Microscope photograph (4× objective) of a membrane that a urine sample was filtered through.
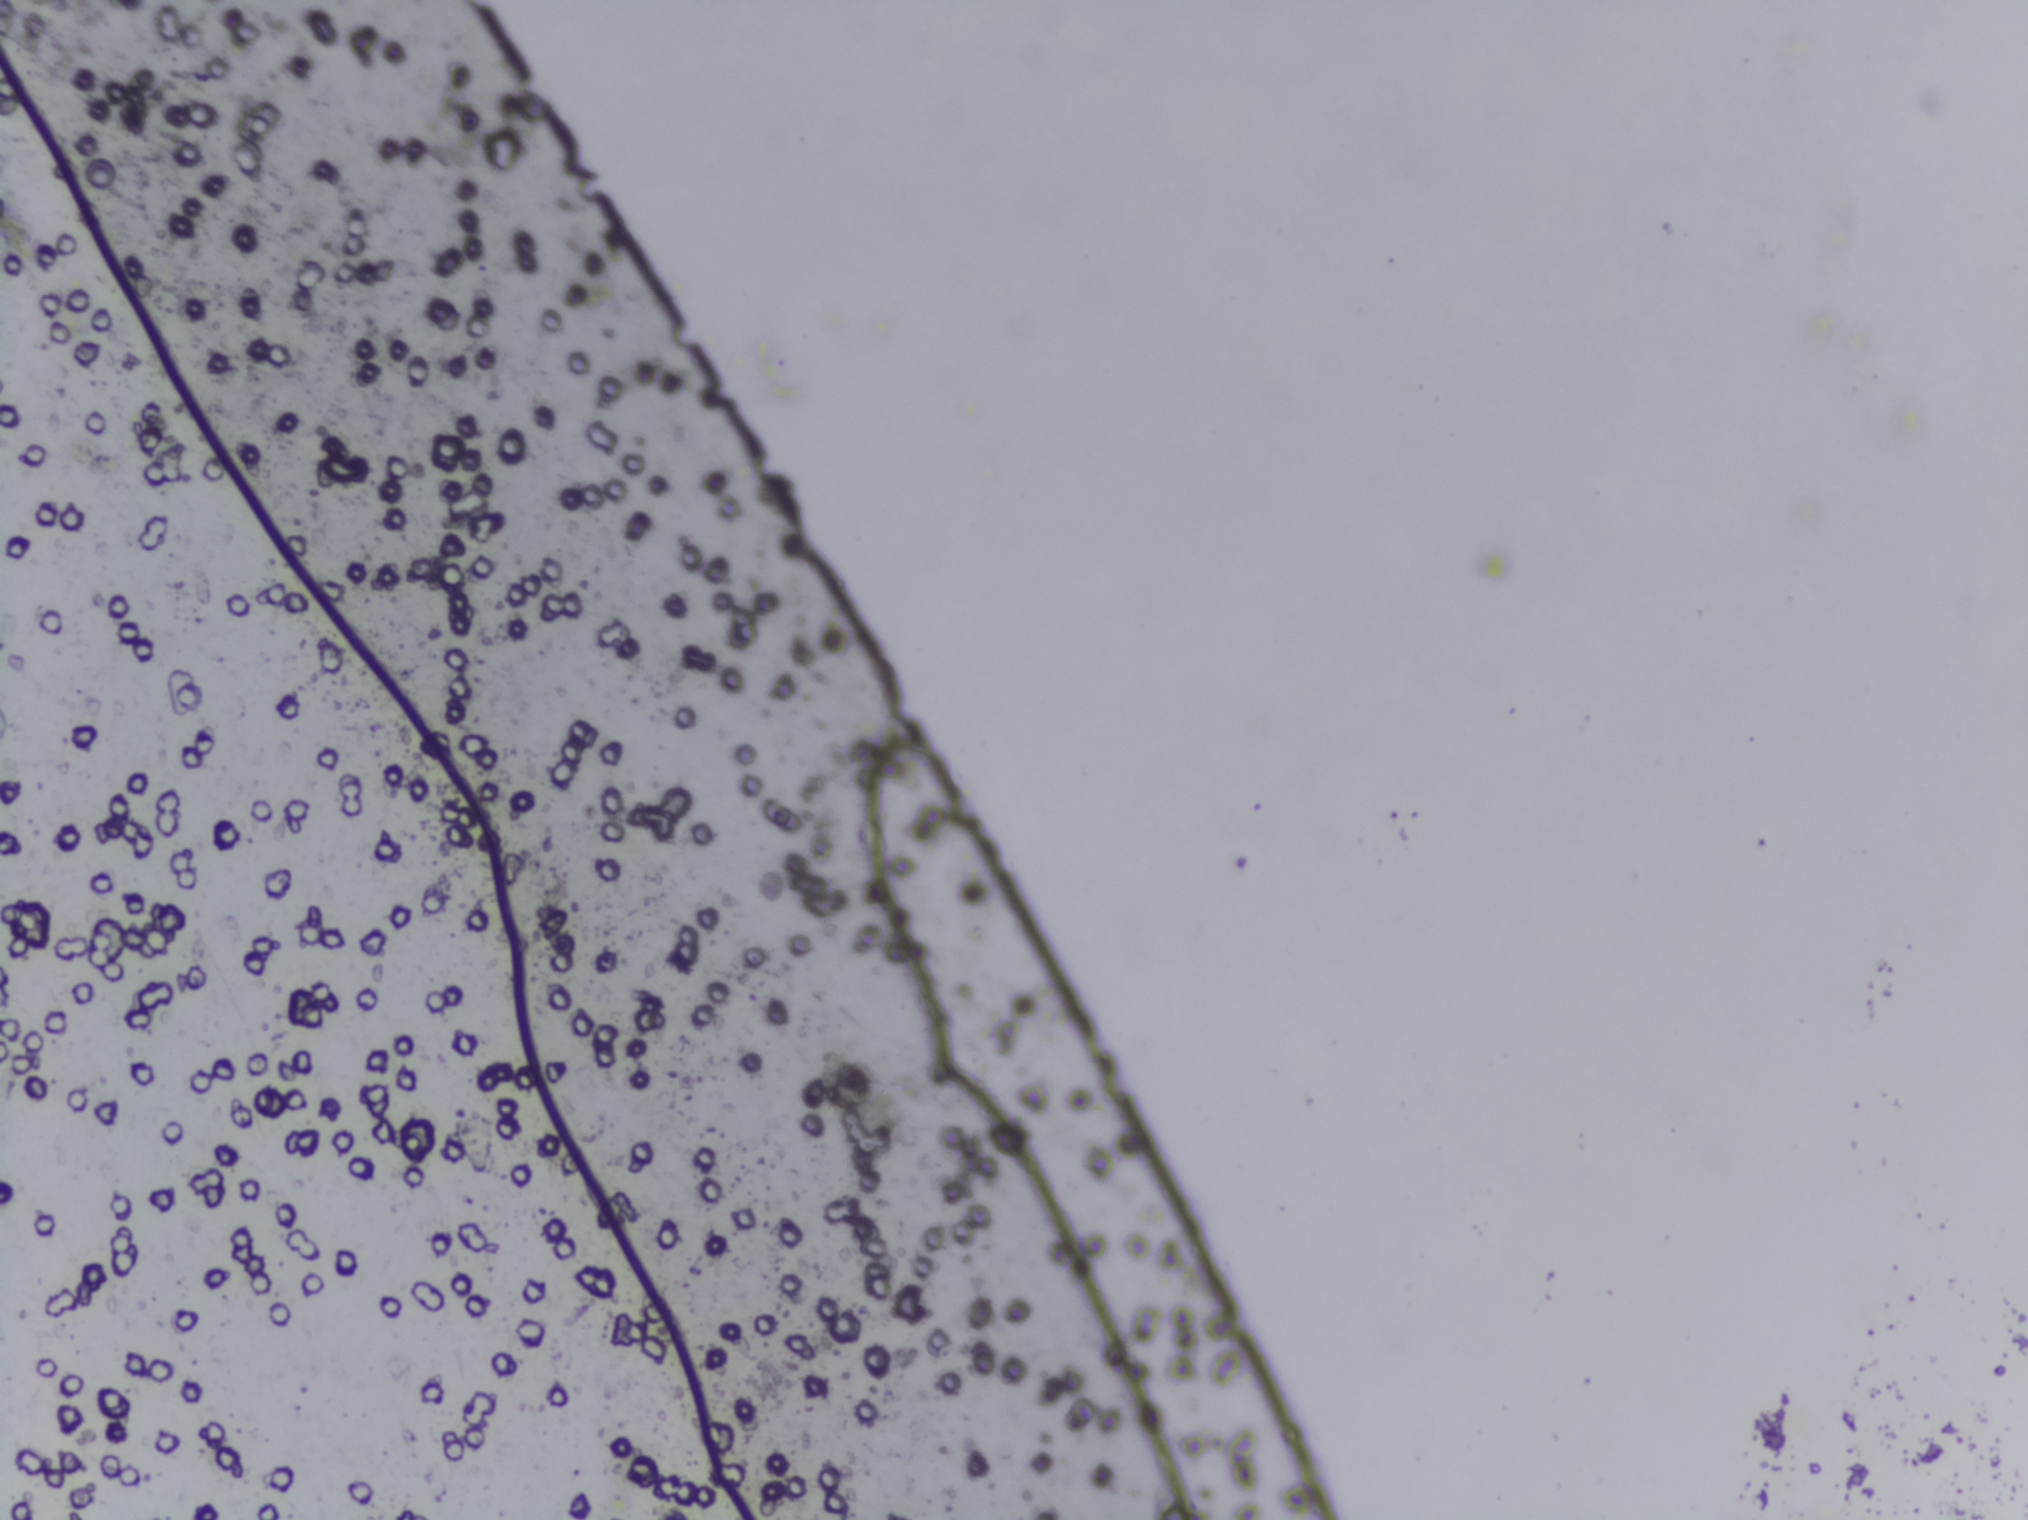
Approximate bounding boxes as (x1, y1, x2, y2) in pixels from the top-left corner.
The expert annotation marks no Schistosoma egg in this field of view.